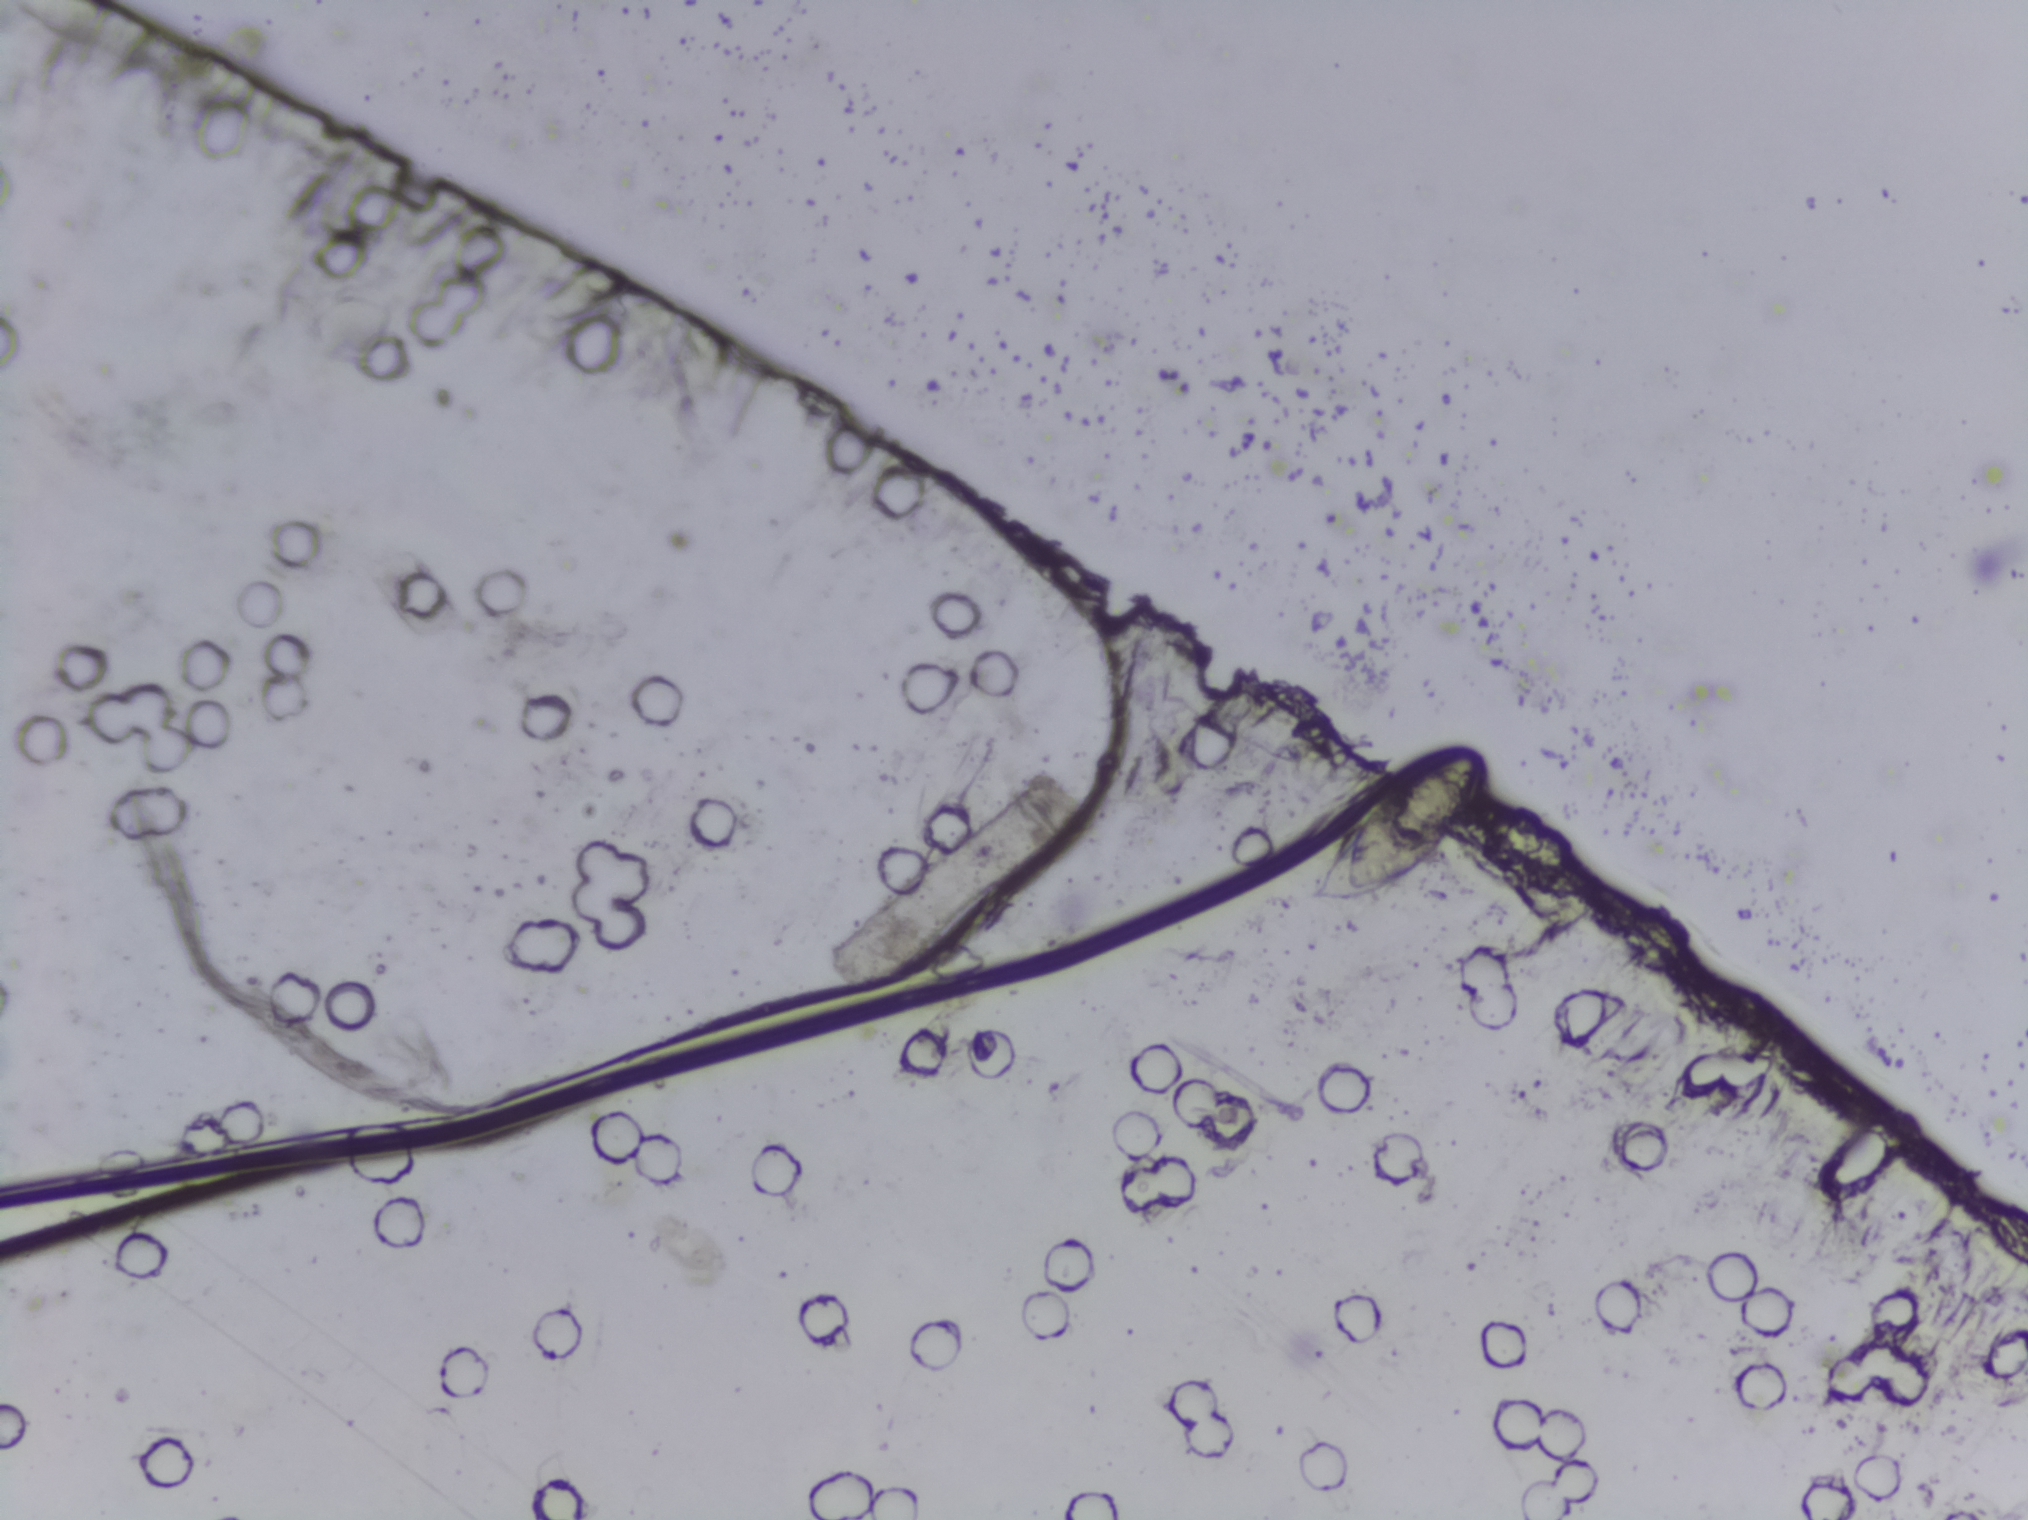
Photomicrograph of a urine filtration membrane, 4× objective. The image covers about 1.5 × 1.1 mm of the membrane.
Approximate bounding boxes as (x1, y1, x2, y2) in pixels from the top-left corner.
One area of this image is outlined as Schistosoma eggs: (1308, 735, 1489, 903). Marked pixels, not the box around them: about 0.5% of the image. An outlined area can hold more than one egg. A marked egg may occasionally be S. mansoni rather than S. haematobium.